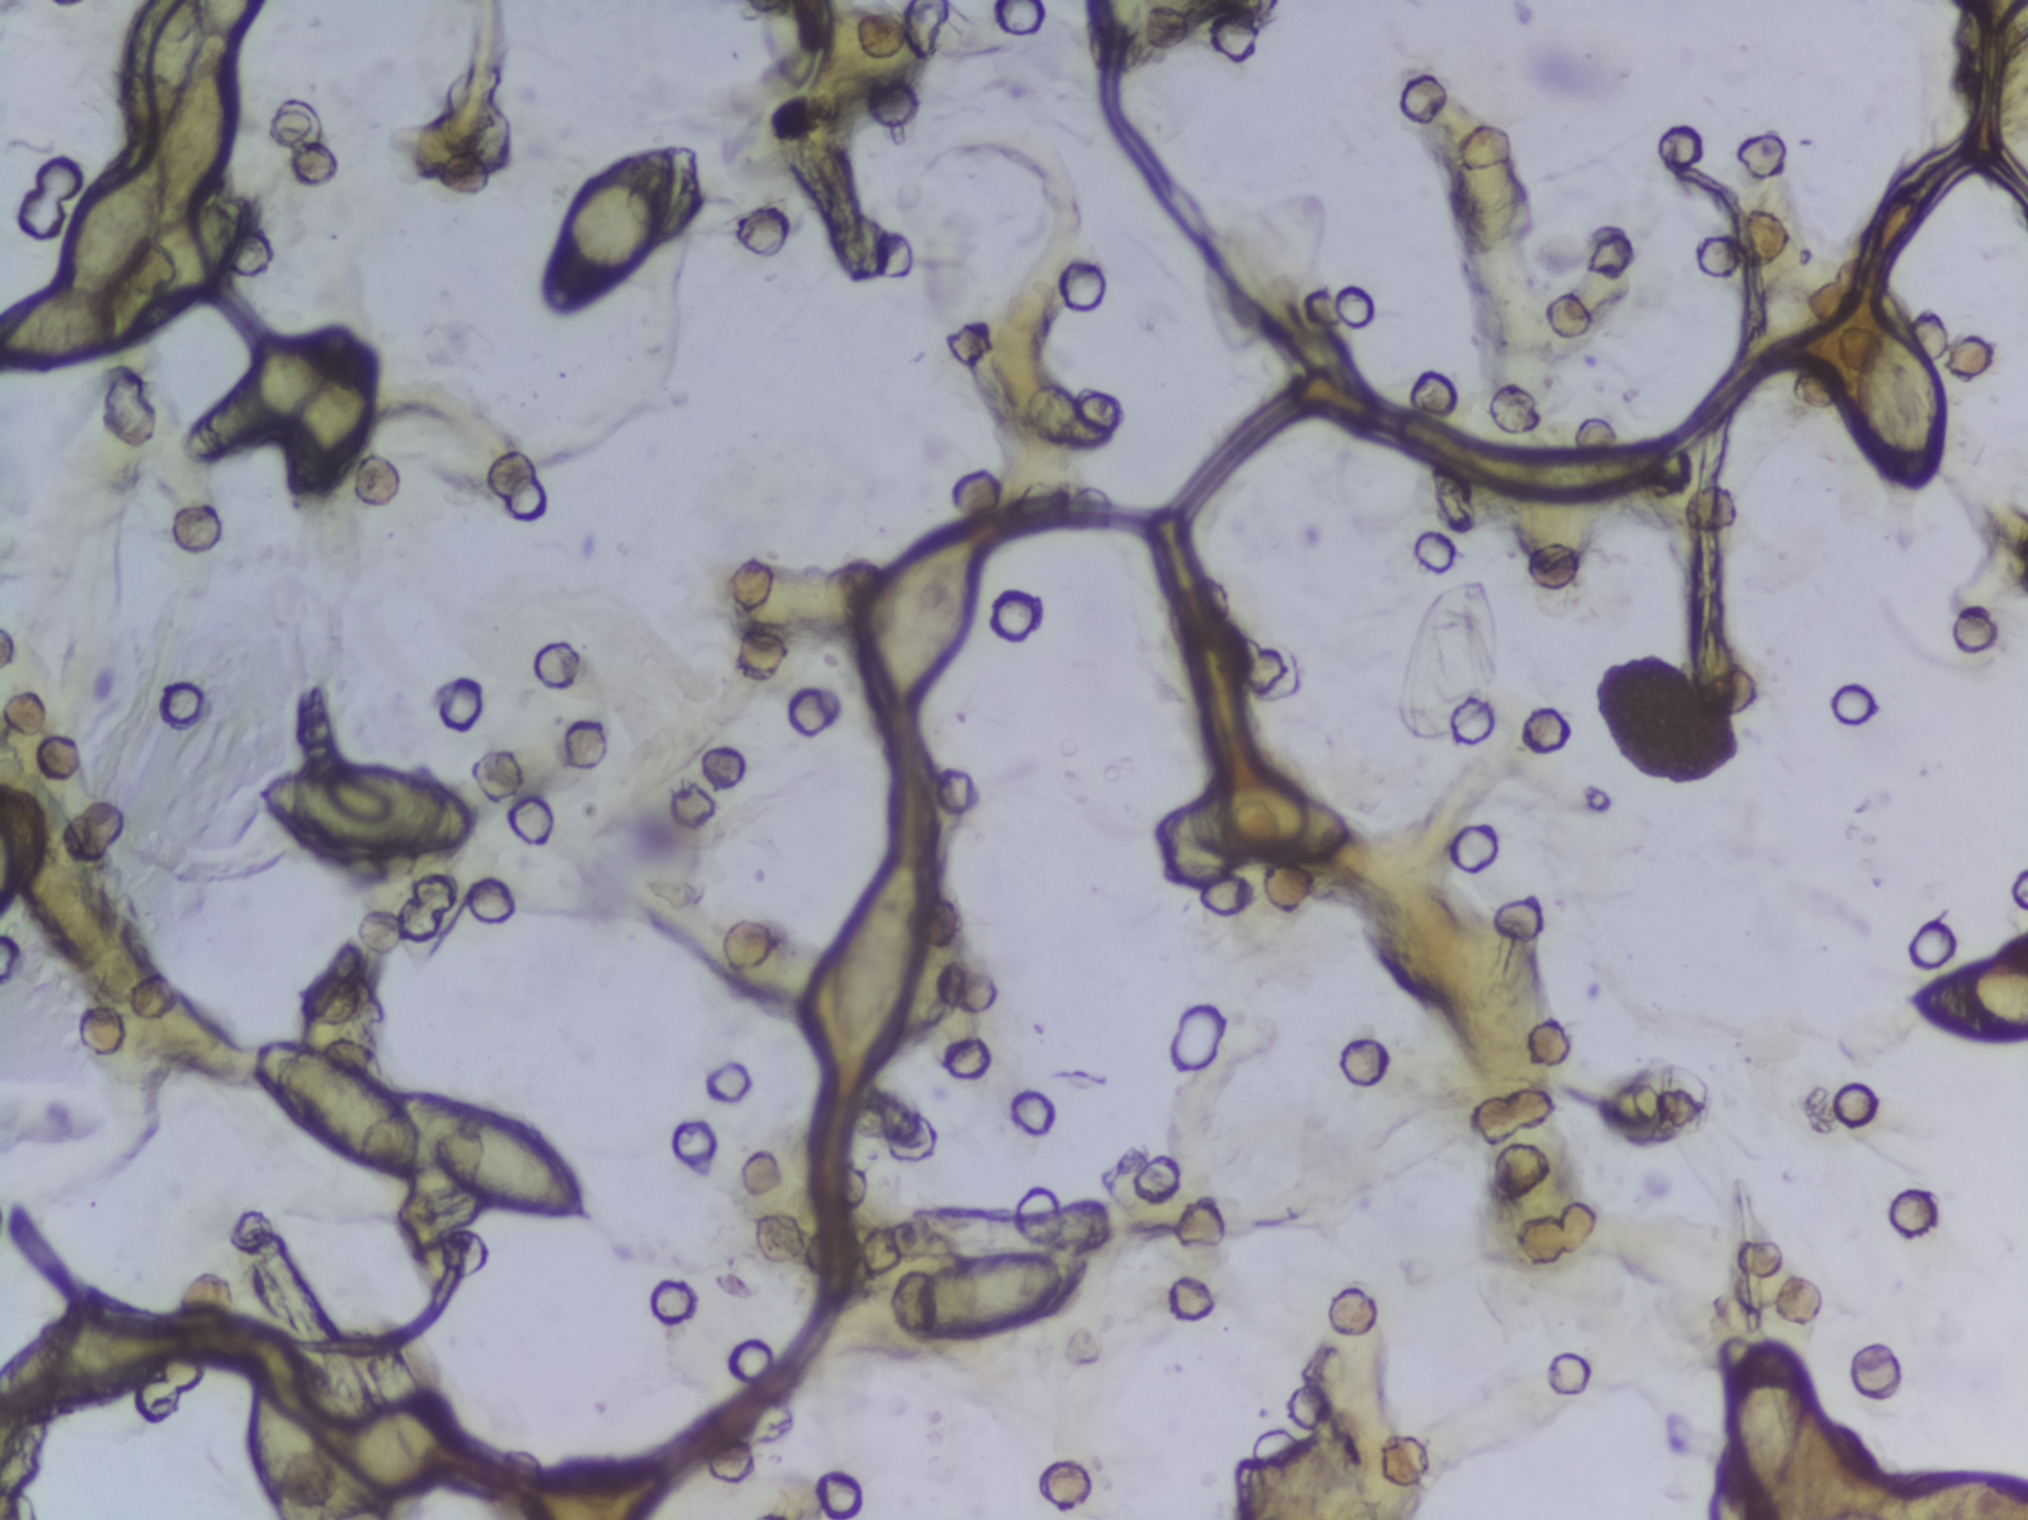
One field of view of a urine filter membrane, 4× objective, 2028 × 1520 pixels. The image covers about 1.5 × 1.1 mm of the membrane.
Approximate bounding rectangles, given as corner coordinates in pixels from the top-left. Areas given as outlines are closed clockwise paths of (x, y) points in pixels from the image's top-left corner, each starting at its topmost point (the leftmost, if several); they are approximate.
Schistosoma eggs are outlined in 17 areas of this image, listed from left to right: box (x1=0, y1=0, x2=254, y2=370) (eggs clustered together; reaching the left and top edges of the frame); box (x1=0, y1=1298, x2=207, y2=1435) (reaching the left edge of the frame); box (x1=179, y1=320, x2=380, y2=507); box (x1=243, y1=1341, x2=470, y2=1519) (reaching the bottom edge of the frame); outline (353, 937), (374, 945), (385, 992), (375, 1071), (396, 1091), (459, 1094), (543, 1125), (573, 1162), (595, 1222), (555, 1224), (510, 1215), (469, 1198), (437, 1173), (384, 1176), (321, 1148), (261, 1096), (246, 1073), (248, 1050), (261, 1041), (301, 1040), (303, 999), (313, 979); box (x1=252, y1=756, x2=475, y2=866); box (x1=529, y1=135, x2=686, y2=322); box (x1=755, y1=0, x2=821, y2=88) (reaching the top edge of the frame); box (x1=823, y1=850, x2=932, y2=1064); box (x1=858, y1=519, x2=991, y2=710); box (x1=901, y1=1249, x2=1090, y2=1341); box (x1=1149, y1=779, x2=1358, y2=870); box (x1=1393, y1=576, x2=1502, y2=748); box (x1=1715, y1=1324, x2=1834, y2=1519) (reaching the bottom edge of the frame); box (x1=1853, y1=285, x2=1950, y2=499); box (x1=1896, y1=949, x2=2027, y2=1049) (reaching the right edge of the frame); box (x1=1991, y1=2, x2=2027, y2=175) (reaching the right edge of the frame). Marked pixels, not the boxes and the outline around them: about 11% of the image. An outlined area can hold more than one egg.